Photomicrograph of a urine filtration membrane, 4× objective.
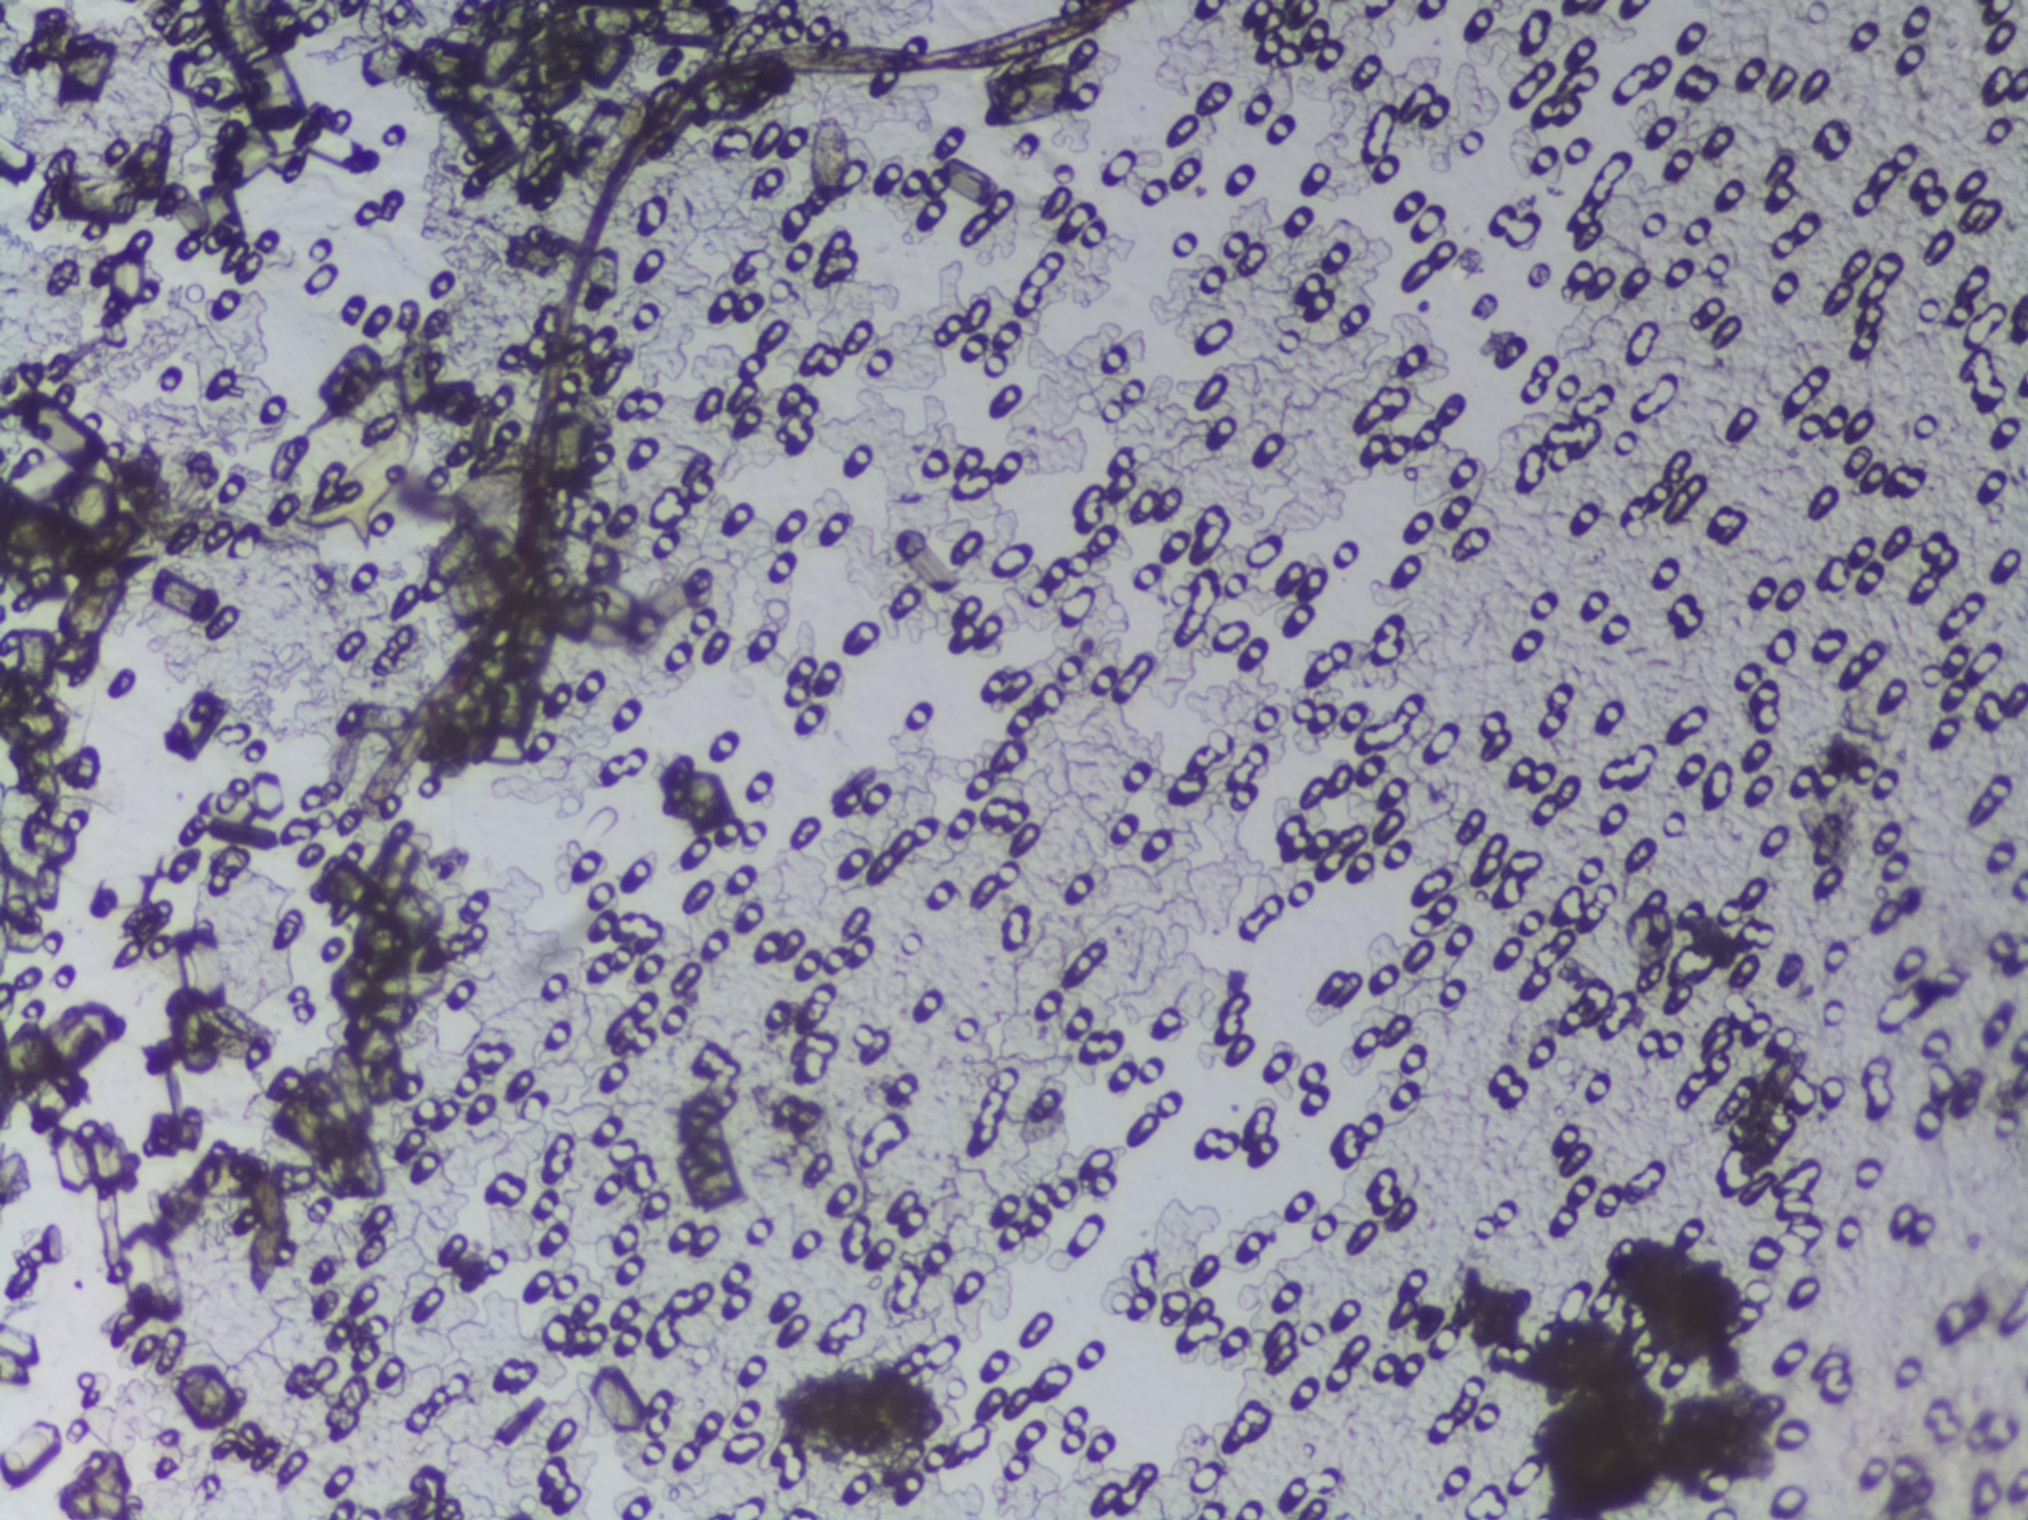
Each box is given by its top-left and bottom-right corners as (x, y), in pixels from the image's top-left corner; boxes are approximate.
Schistosoma eggs, outlined areas: top-left (265, 352), bottom-right (428, 543); top-left (811, 114), bottom-right (852, 207). An outlined area can hold more than one egg.